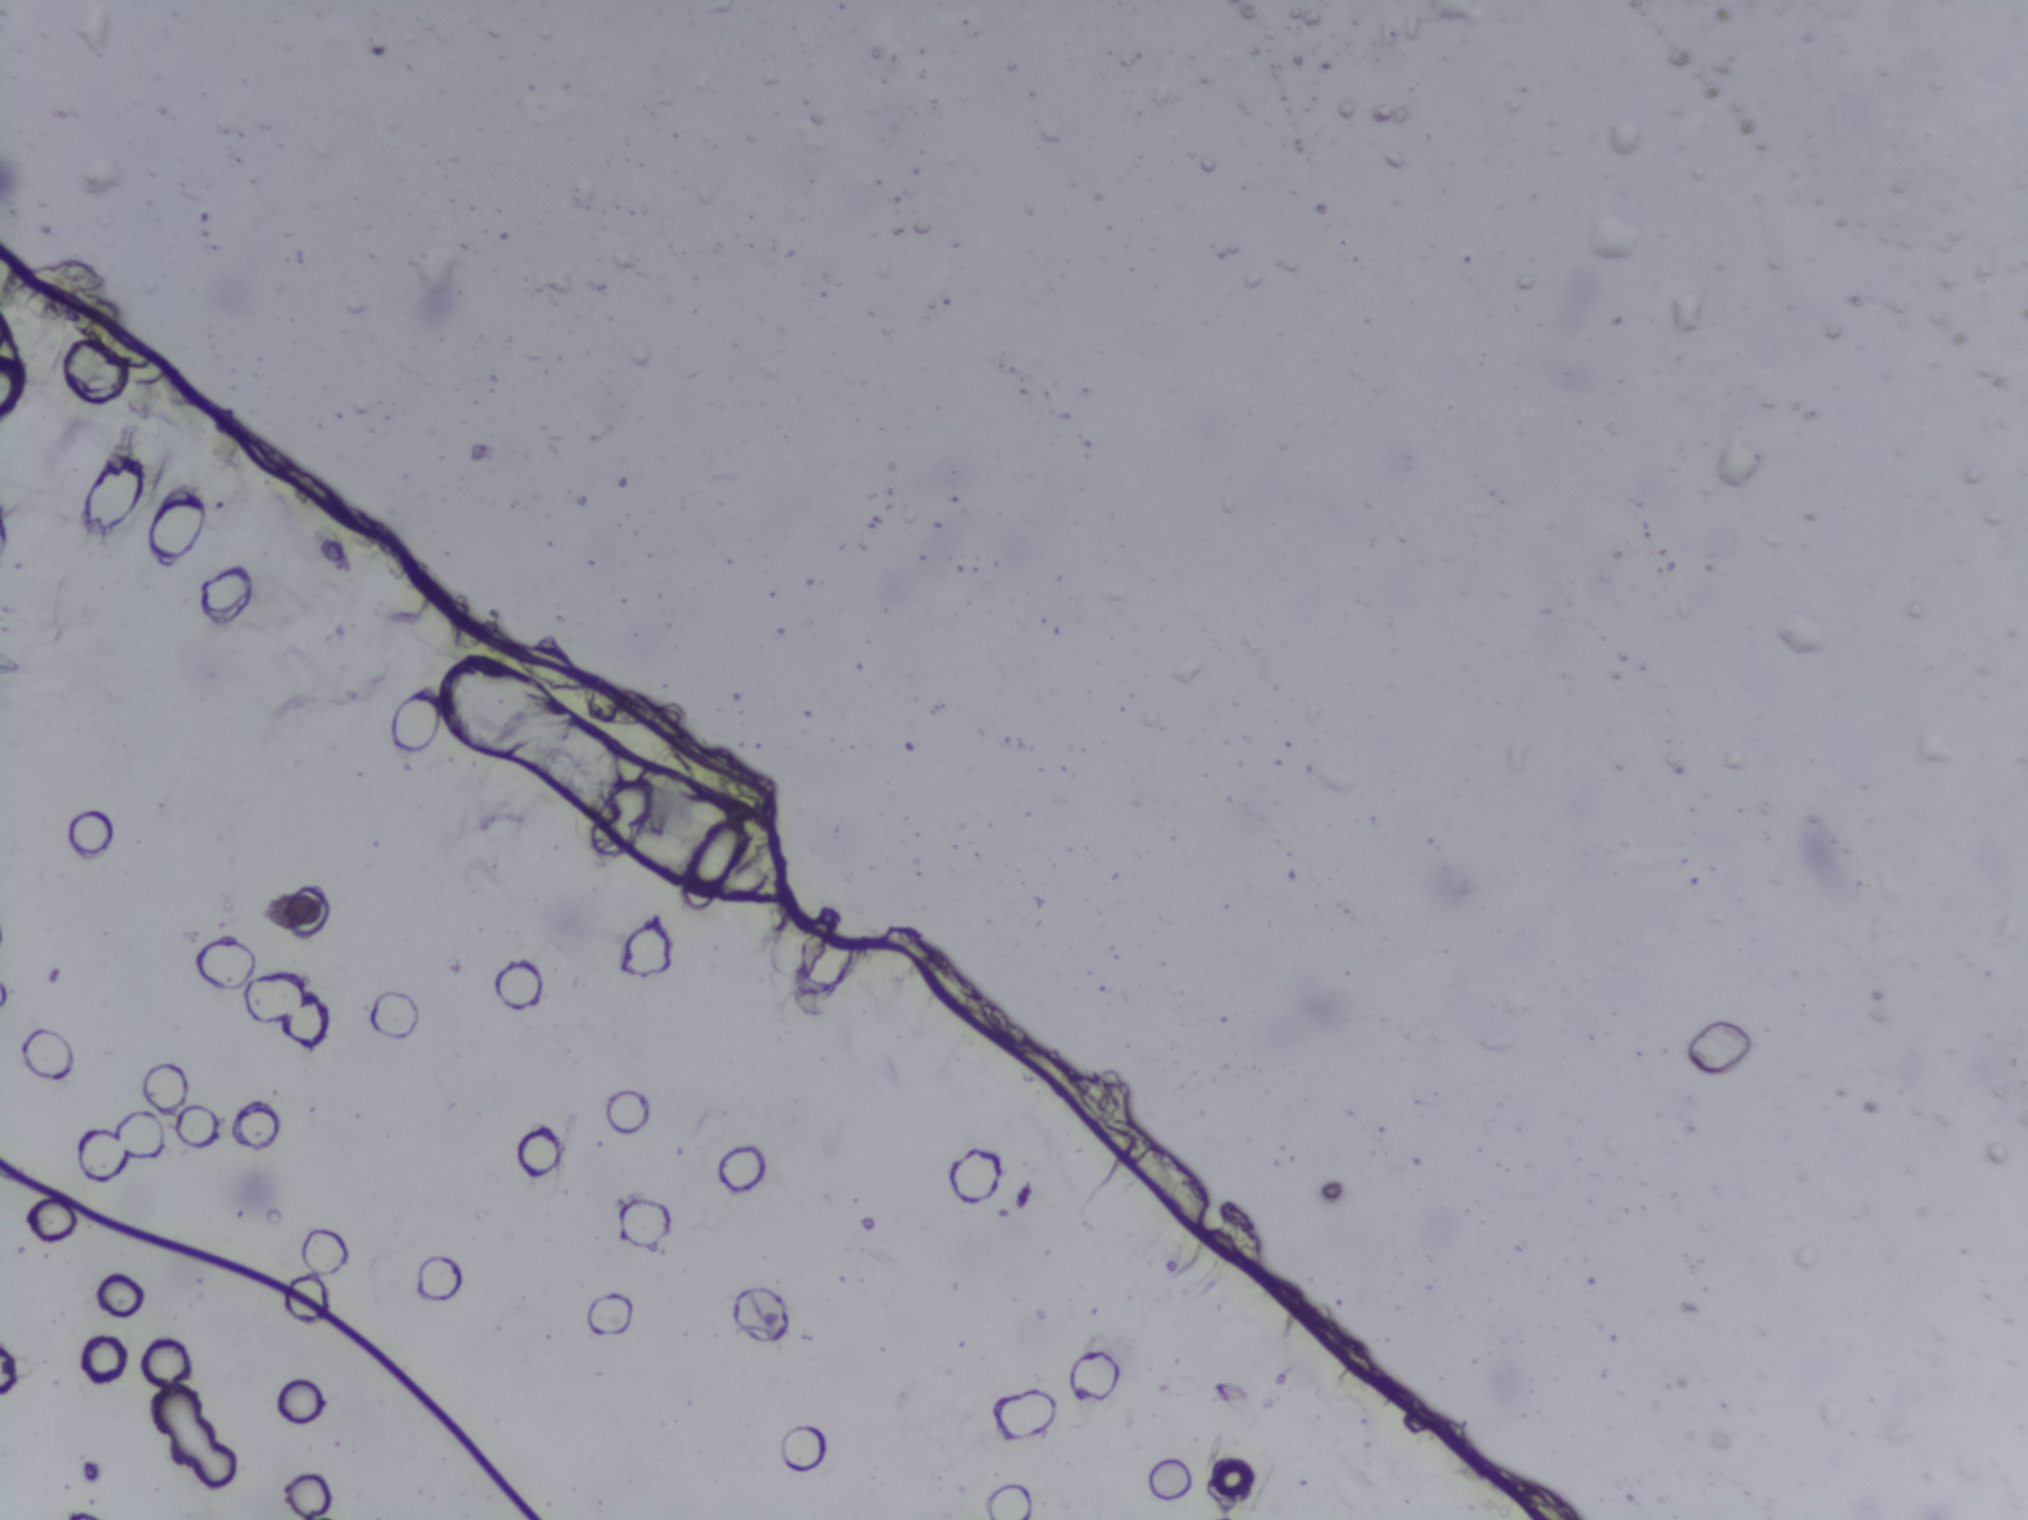
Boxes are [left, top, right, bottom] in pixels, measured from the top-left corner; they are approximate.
The expert annotation marks no Schistosoma egg in this field of view.
Urine filter membrane photographed through a 4× microscope objective.